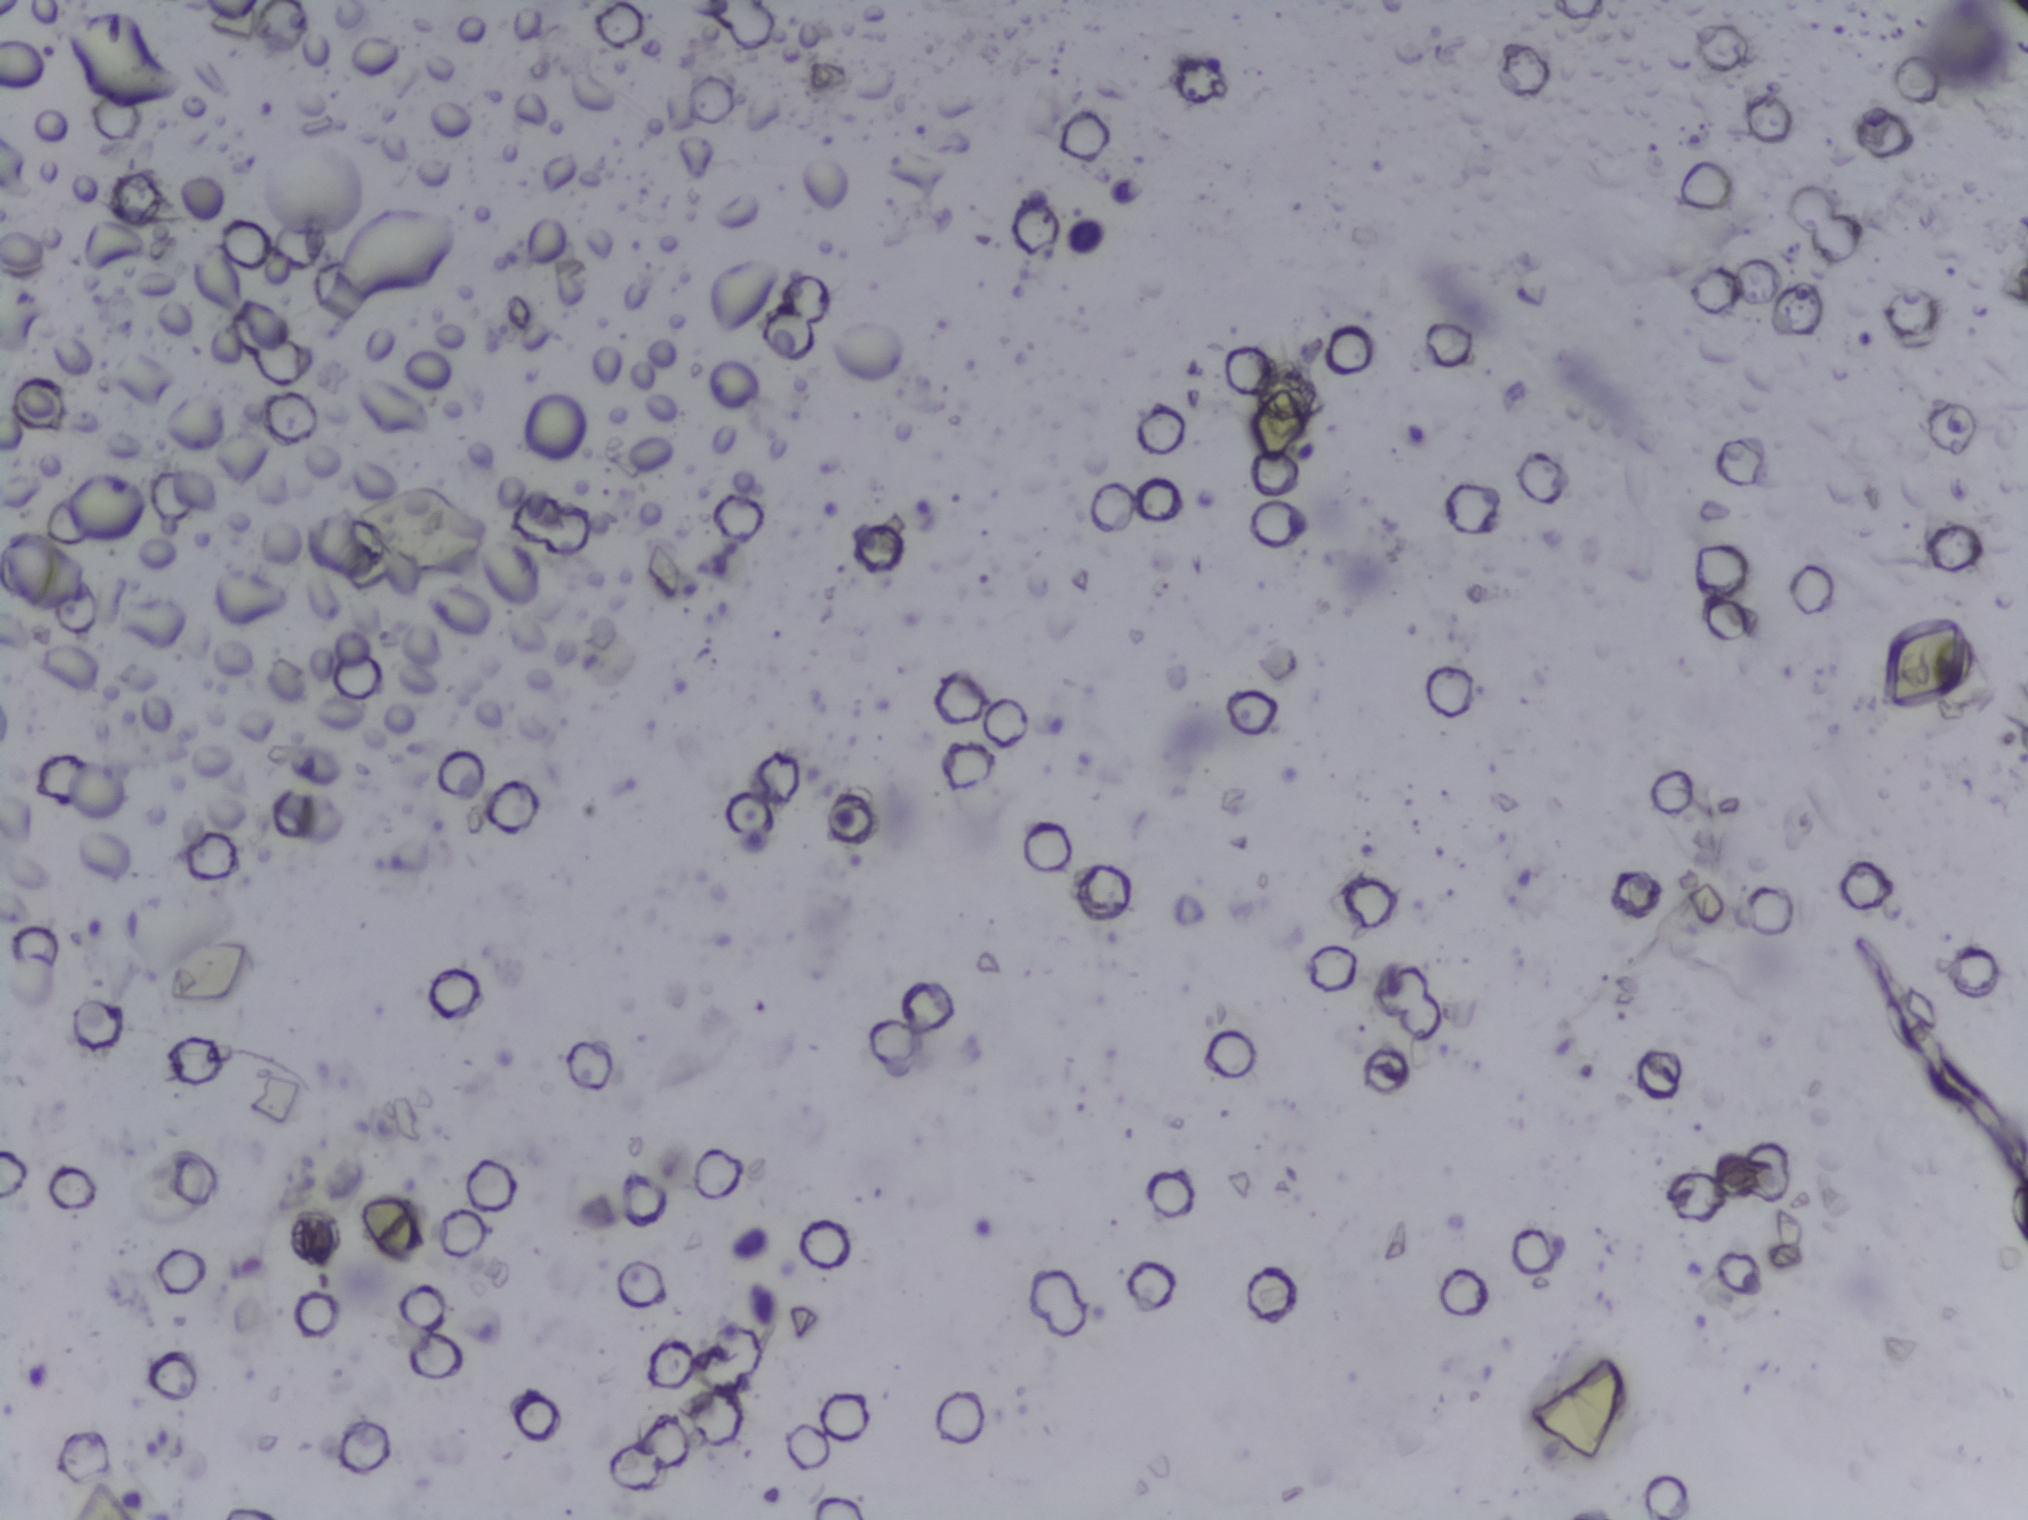
Photograph from an automated digital microscope: urine filter membrane, 4× objective. The image covers about 1.5 × 1.1 mm of the membrane.
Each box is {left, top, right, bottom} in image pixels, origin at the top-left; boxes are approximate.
Schistosoma eggs: none outlined.